Urine filter membrane photographed through a 4× microscope objective. The field of view is about 1.5 mm × 1.1 mm.
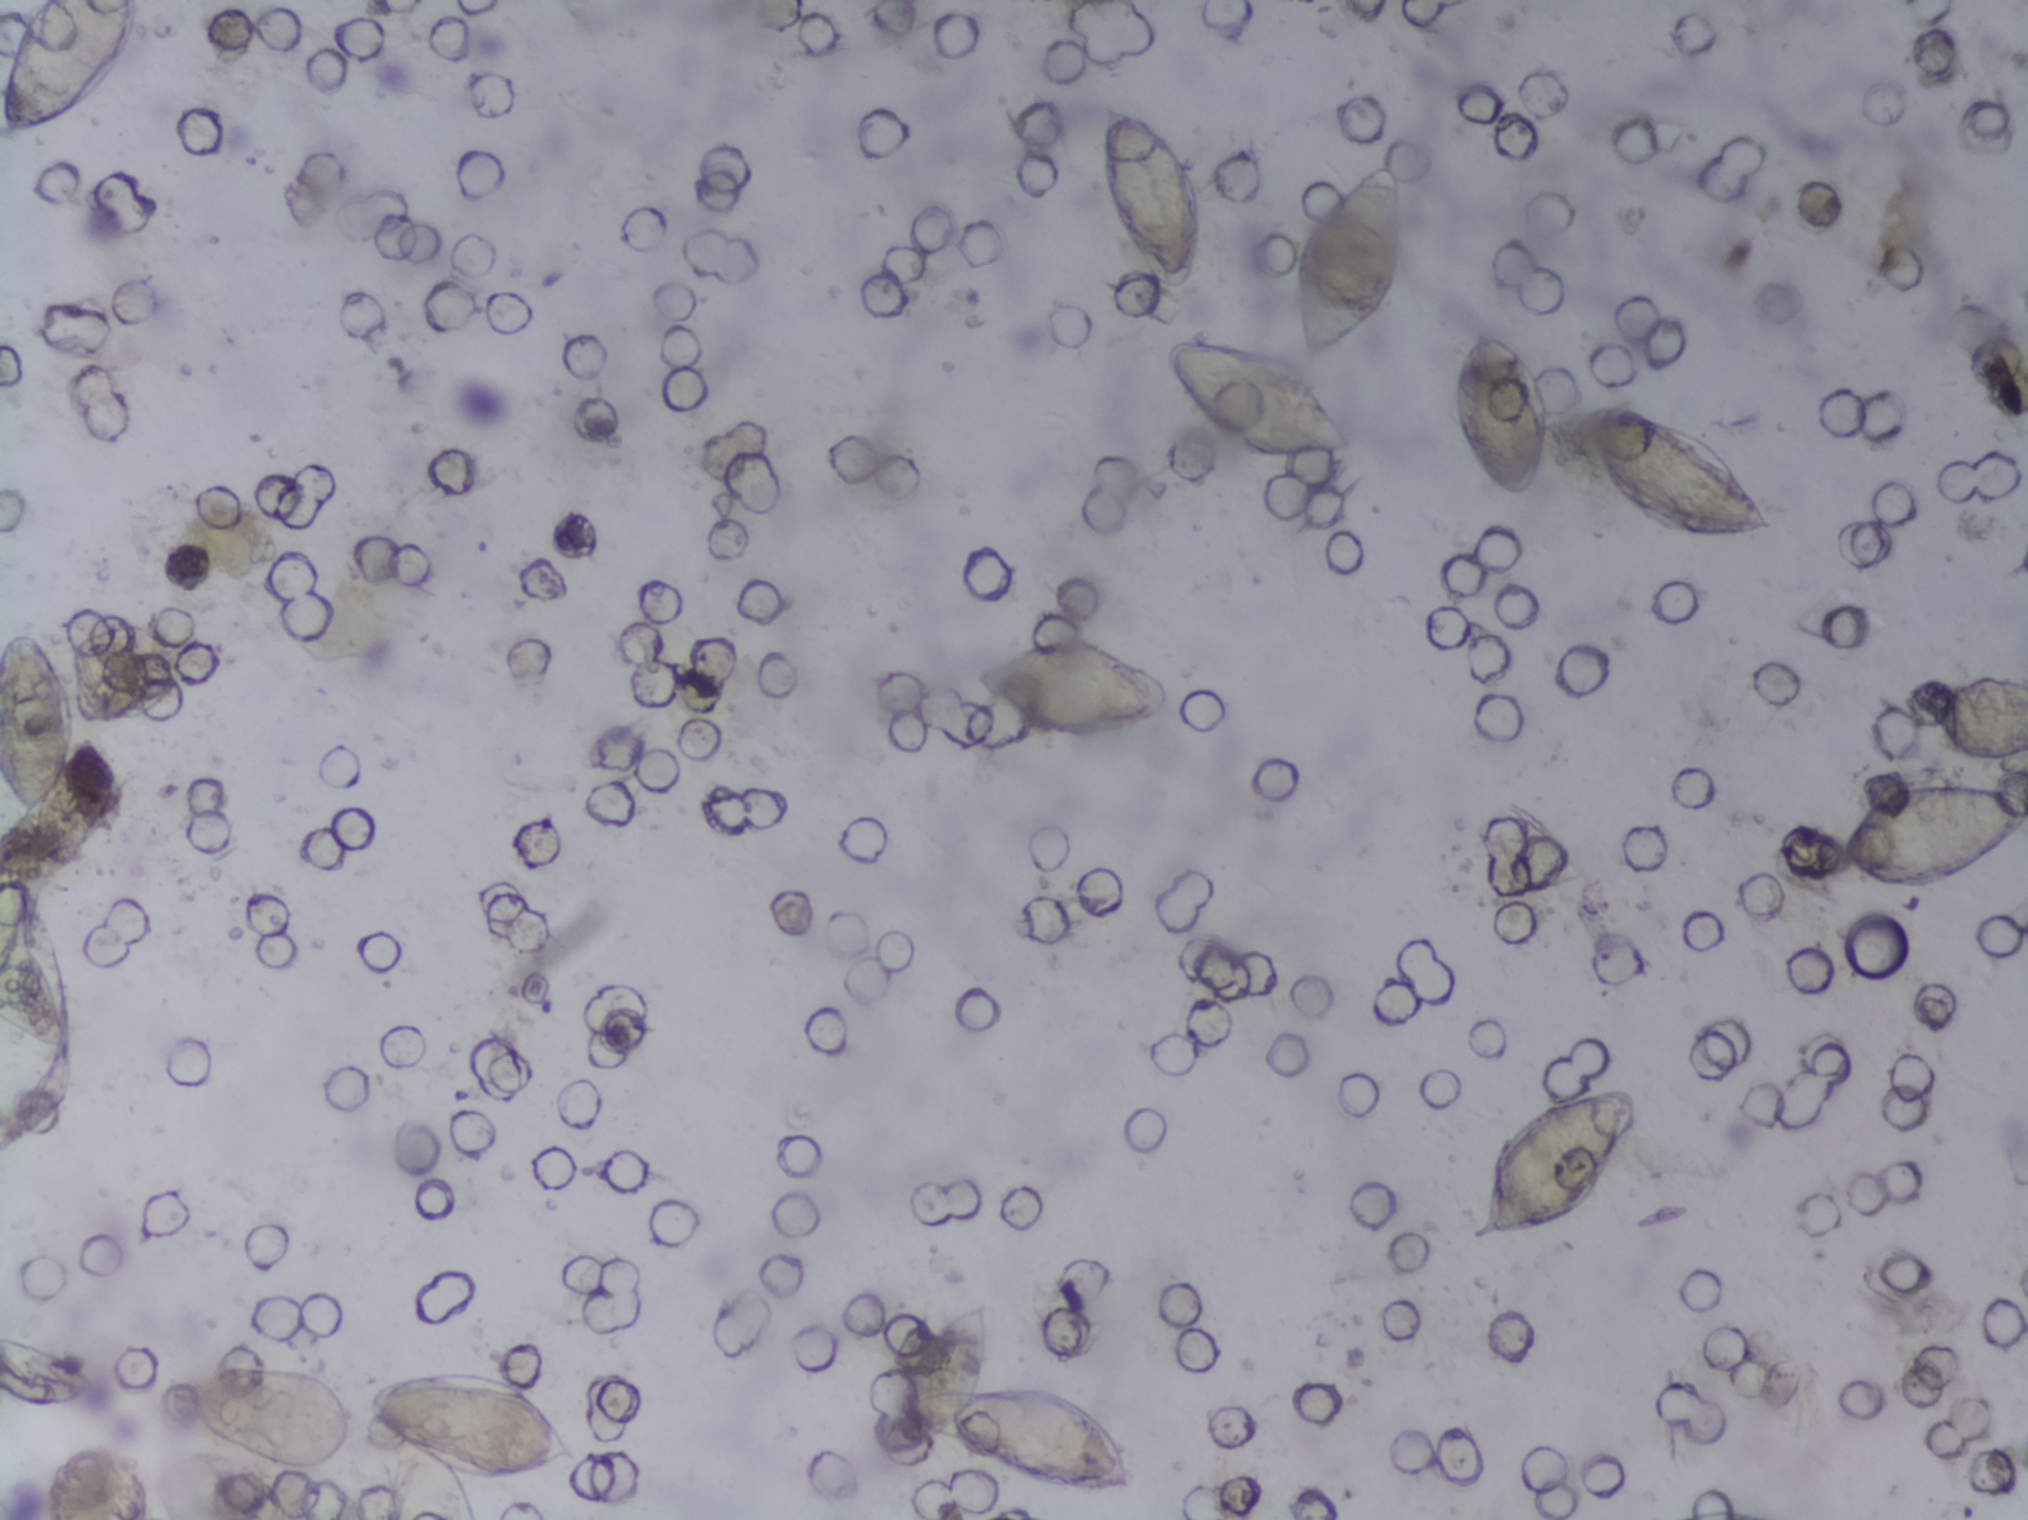
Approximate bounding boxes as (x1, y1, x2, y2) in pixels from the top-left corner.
Schistosoma eggs are outlined in 14 areas of this image, listed from left to right: (0, 0, 135, 138) (reaching the left and top edges of the frame); (0, 625, 84, 821) (reaching the left edge of the frame); (0, 1330, 99, 1411) (reaching the left edge of the frame); (173, 1355, 357, 1477); (363, 1363, 578, 1519) (reaching the bottom edge of the frame); (888, 1295, 1135, 1496); (966, 632, 1175, 741); (1094, 95, 1205, 292); (1163, 334, 1356, 464); (1287, 156, 1410, 363); (1447, 322, 1555, 498); (1467, 1080, 1636, 1249); (1577, 397, 1776, 544); (1824, 777, 2027, 894) (reaching the right edge of the frame). An outlined area can hold more than one egg.